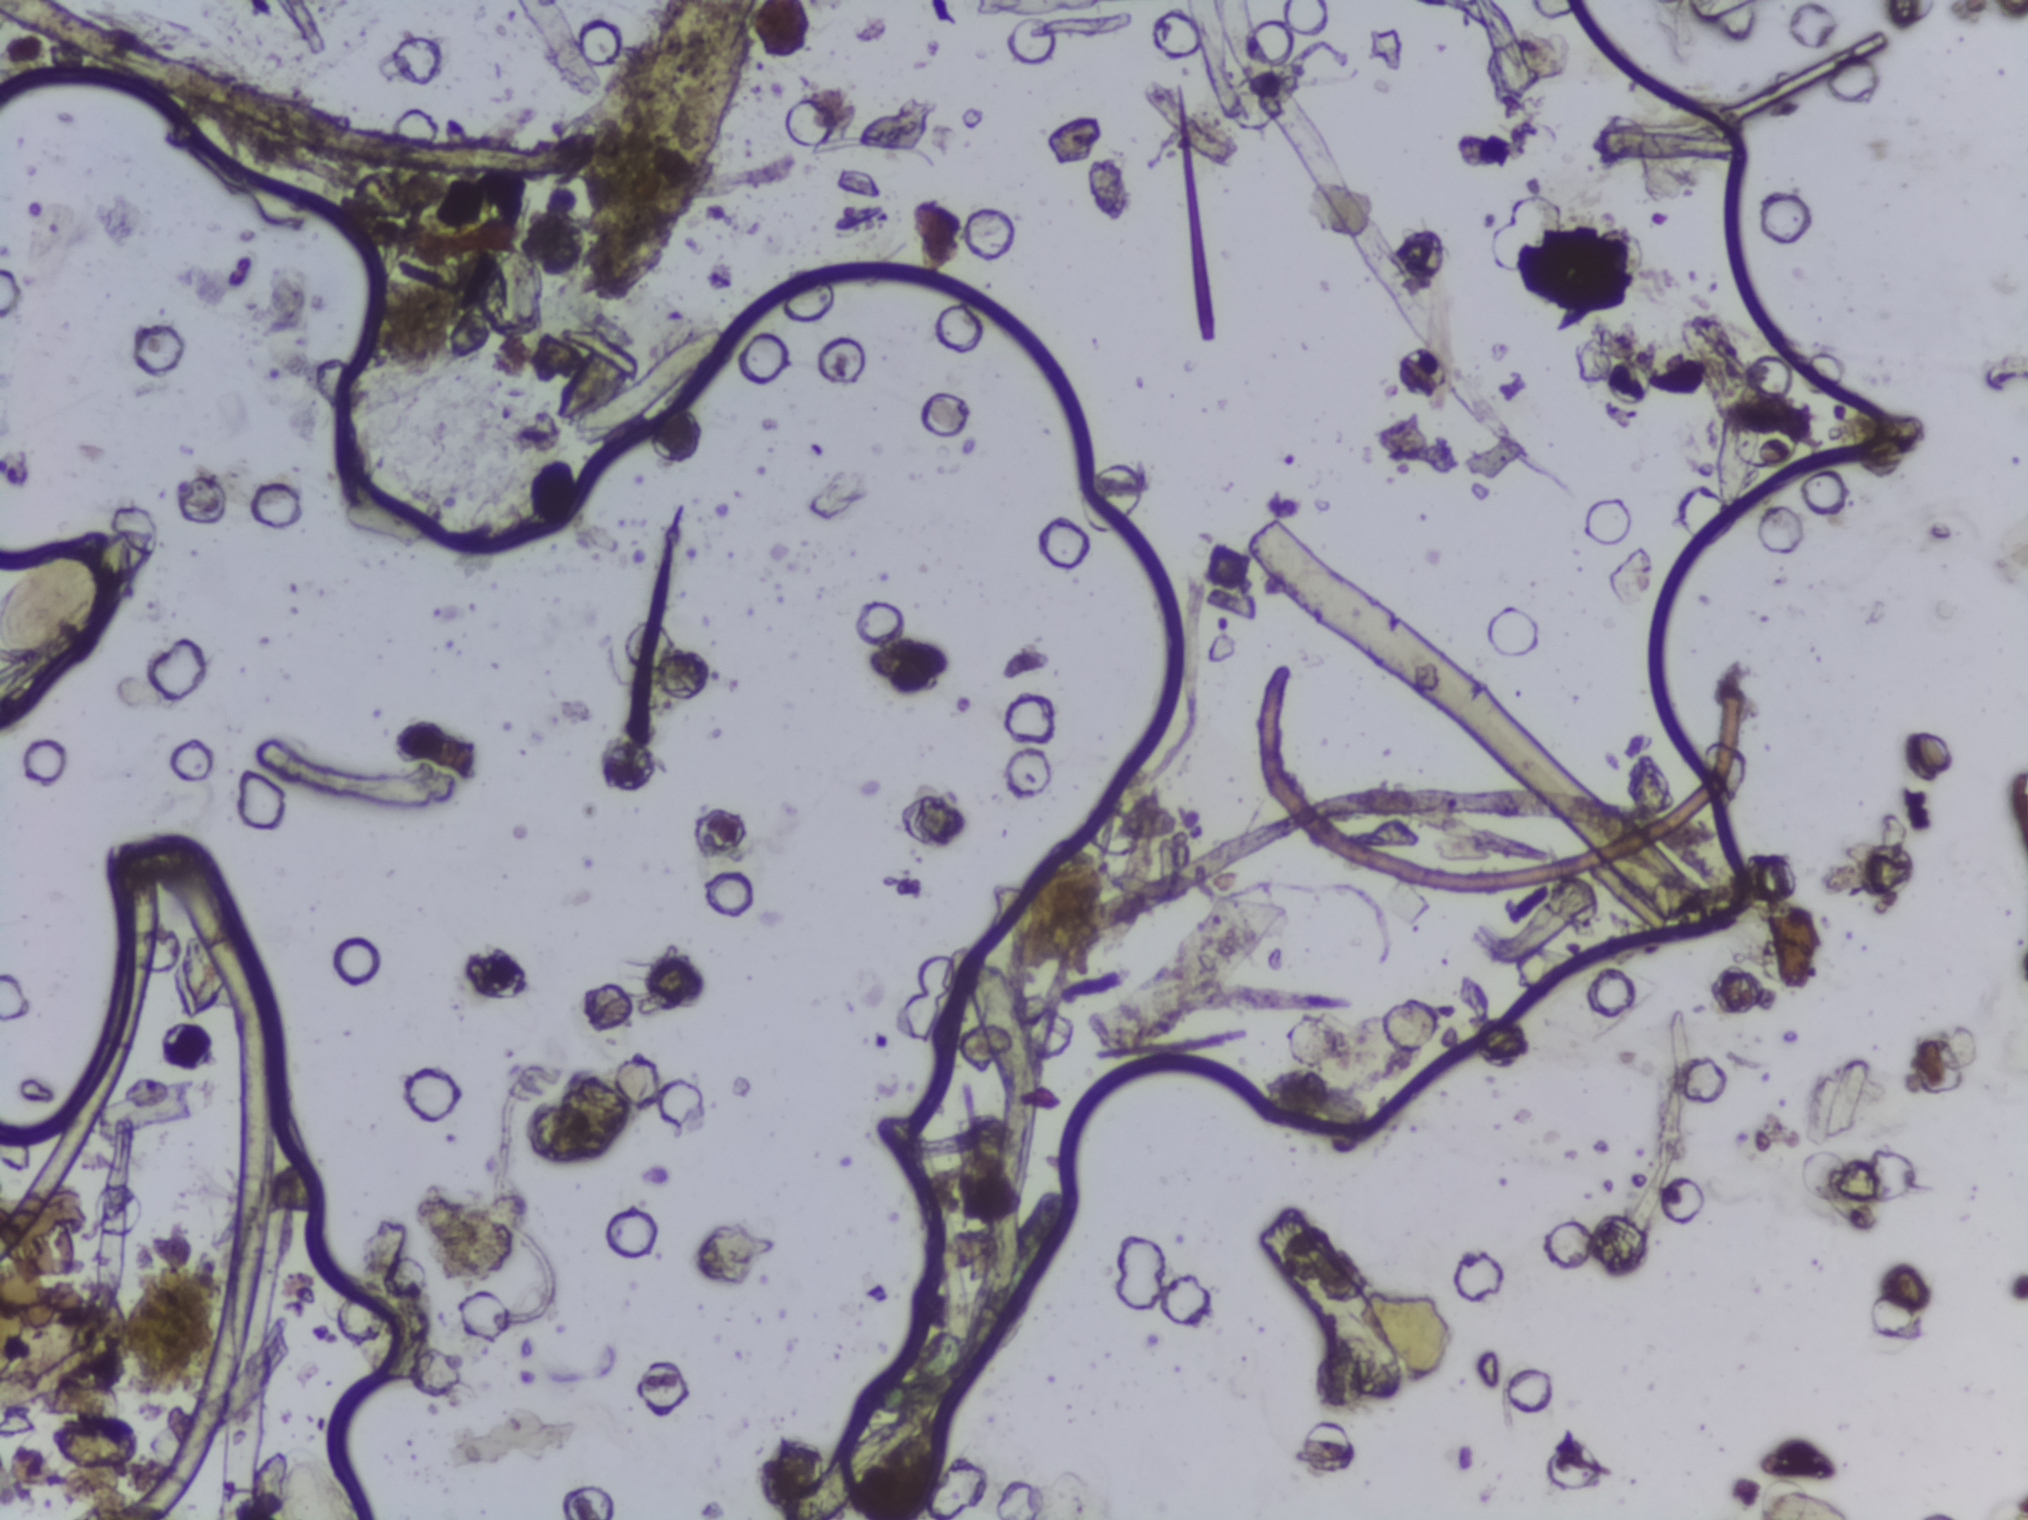
One field of view of a urine filter membrane, 4× objective, 2028 × 1520 pixels. The field of view is about 1.5 mm × 1.1 mm.
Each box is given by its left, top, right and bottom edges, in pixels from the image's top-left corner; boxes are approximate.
Areas outlined as Schistosoma eggs: (left=0, top=523, right=172, bottom=669) (reaching the left edge of the frame); (left=274, top=1441, right=362, bottom=1519) (reaching the bottom edge of the frame). Eggs that touch can end up inside the same outlined area.